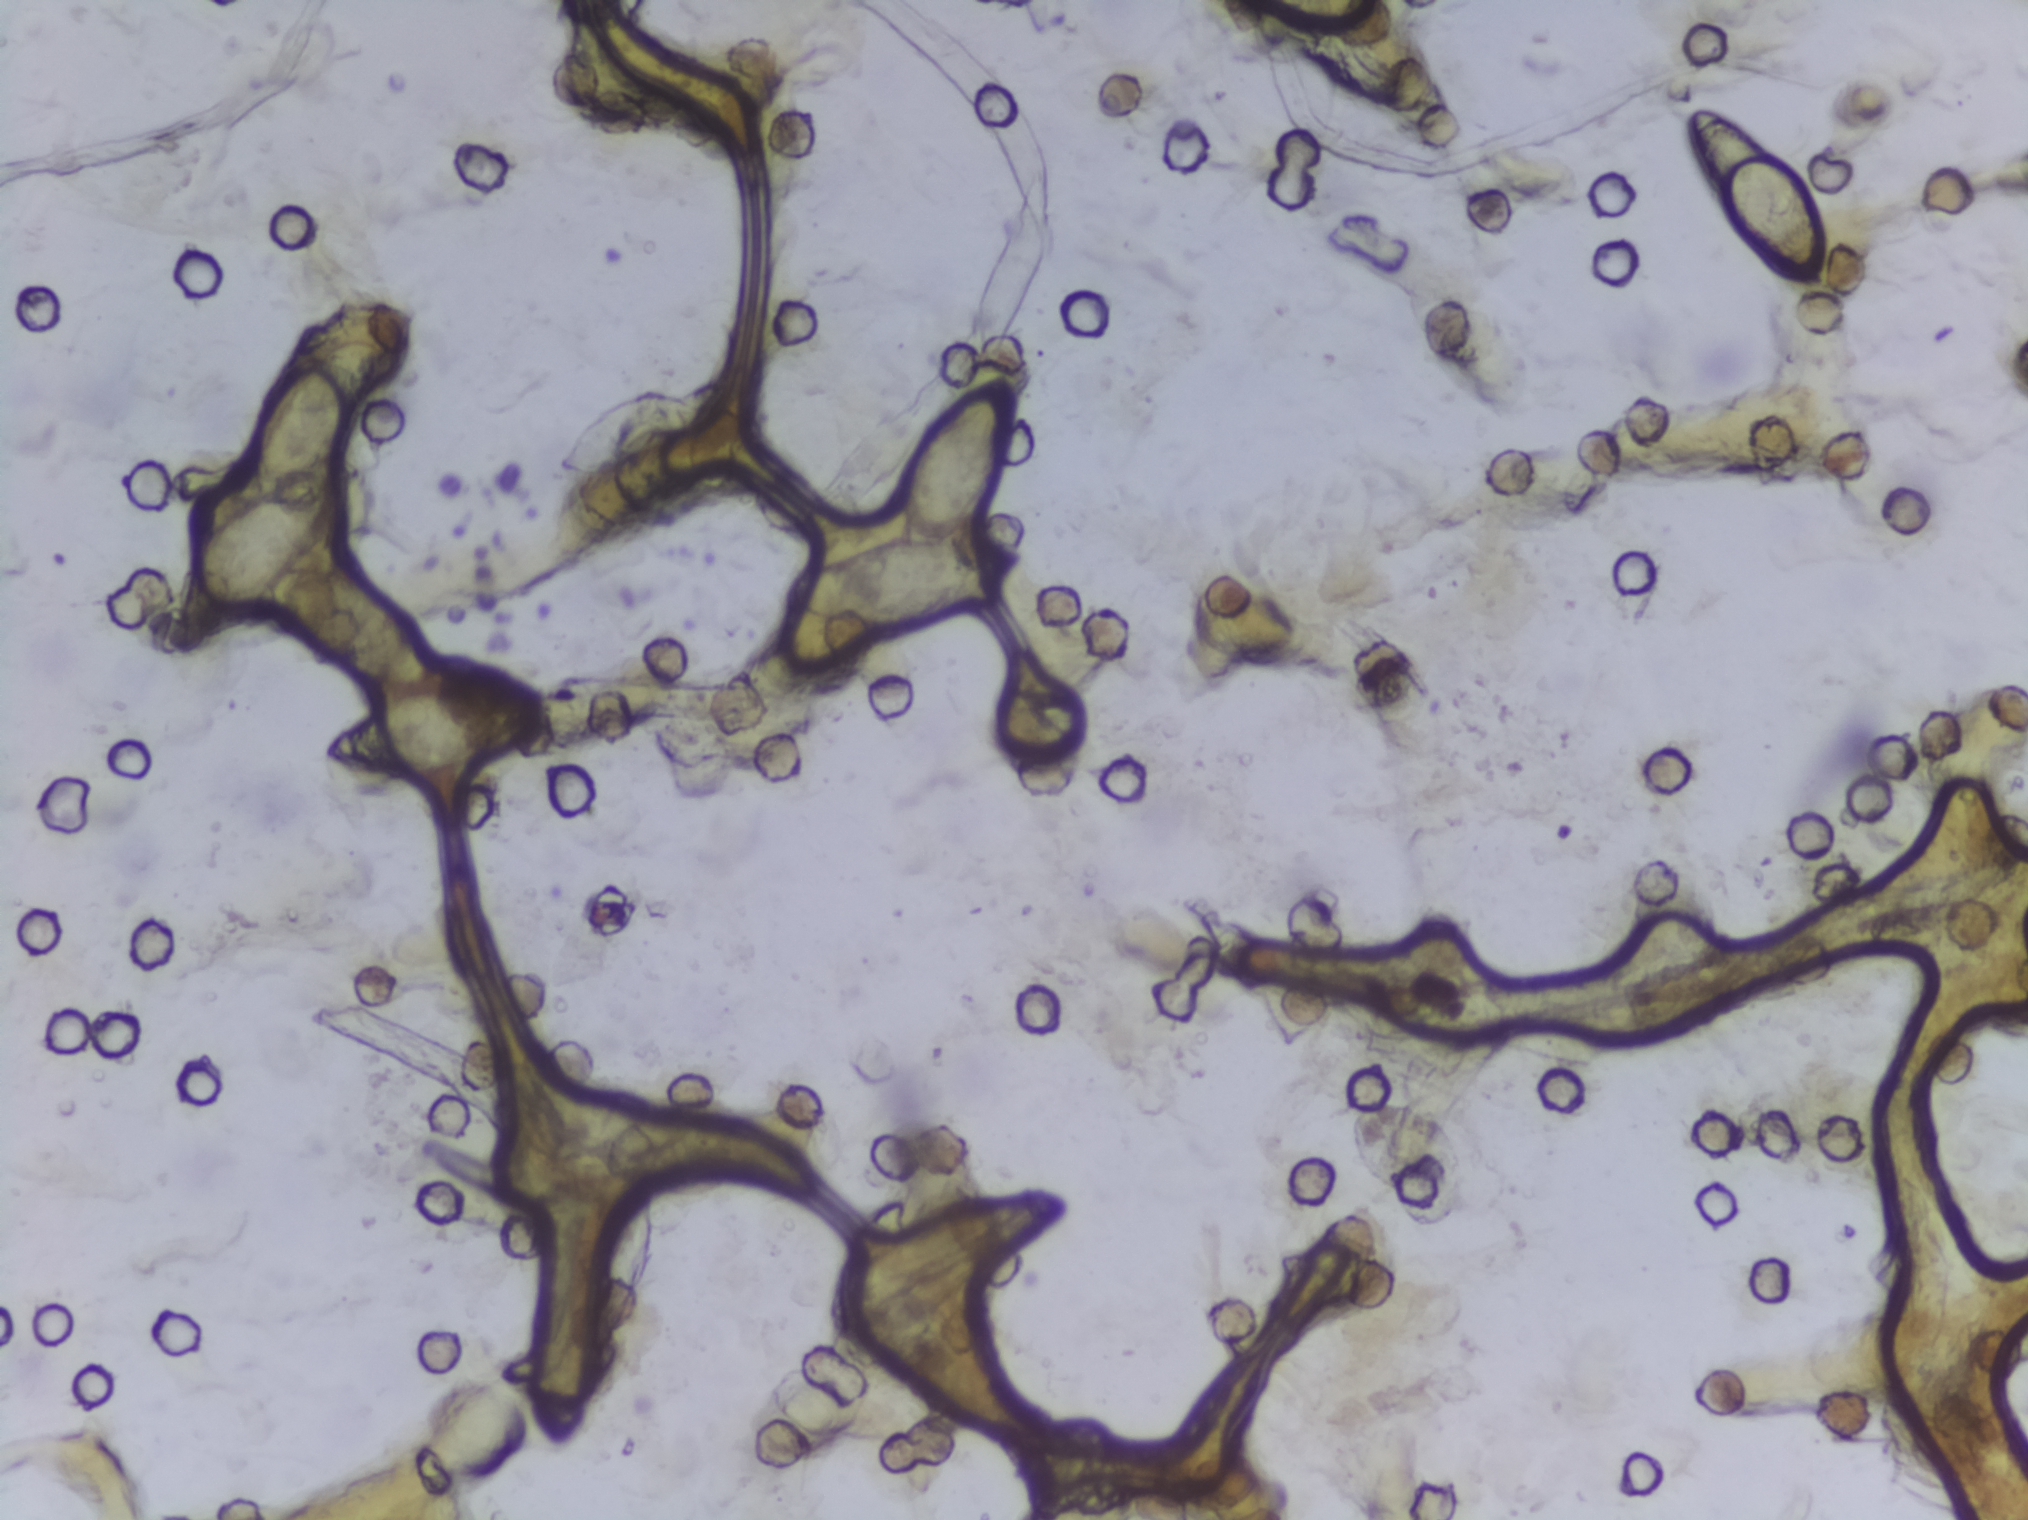
Microscope photograph (4× objective) of a membrane that a urine sample was filtered through. The image covers about 1.5 × 1.1 mm of the membrane.
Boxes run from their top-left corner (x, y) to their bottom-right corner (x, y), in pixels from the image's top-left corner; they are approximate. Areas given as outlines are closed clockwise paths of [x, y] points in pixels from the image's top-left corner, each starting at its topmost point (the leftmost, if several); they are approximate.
Areas outlined as Schistosoma eggs: outline [367, 338], [385, 349], [387, 366], [328, 469], [335, 476], [335, 507], [305, 562], [355, 572], [403, 604], [437, 662], [438, 673], [425, 687], [494, 683], [518, 690], [540, 708], [536, 729], [518, 749], [443, 779], [373, 775], [329, 762], [323, 752], [327, 735], [376, 696], [399, 690], [335, 671], [269, 607], [222, 643], [188, 643], [177, 634], [178, 609], [205, 539], [250, 492], [250, 431], [261, 392], [319, 348] (eggs clustered together); box (552, 389) to (708, 483); outline [1000, 370], [1011, 372], [1019, 386], [1018, 450], [970, 525], [995, 530], [1022, 549], [1018, 570], [1006, 584], [980, 606], [941, 623], [881, 633], [843, 632], [774, 604], [771, 585], [785, 573], [899, 529], [898, 482], [925, 424]; box (1688, 106) to (1826, 291). Marked pixels, not the boxes and the outlines around them: about 3.8% of the image. Eggs that touch can end up inside the same outlined area.